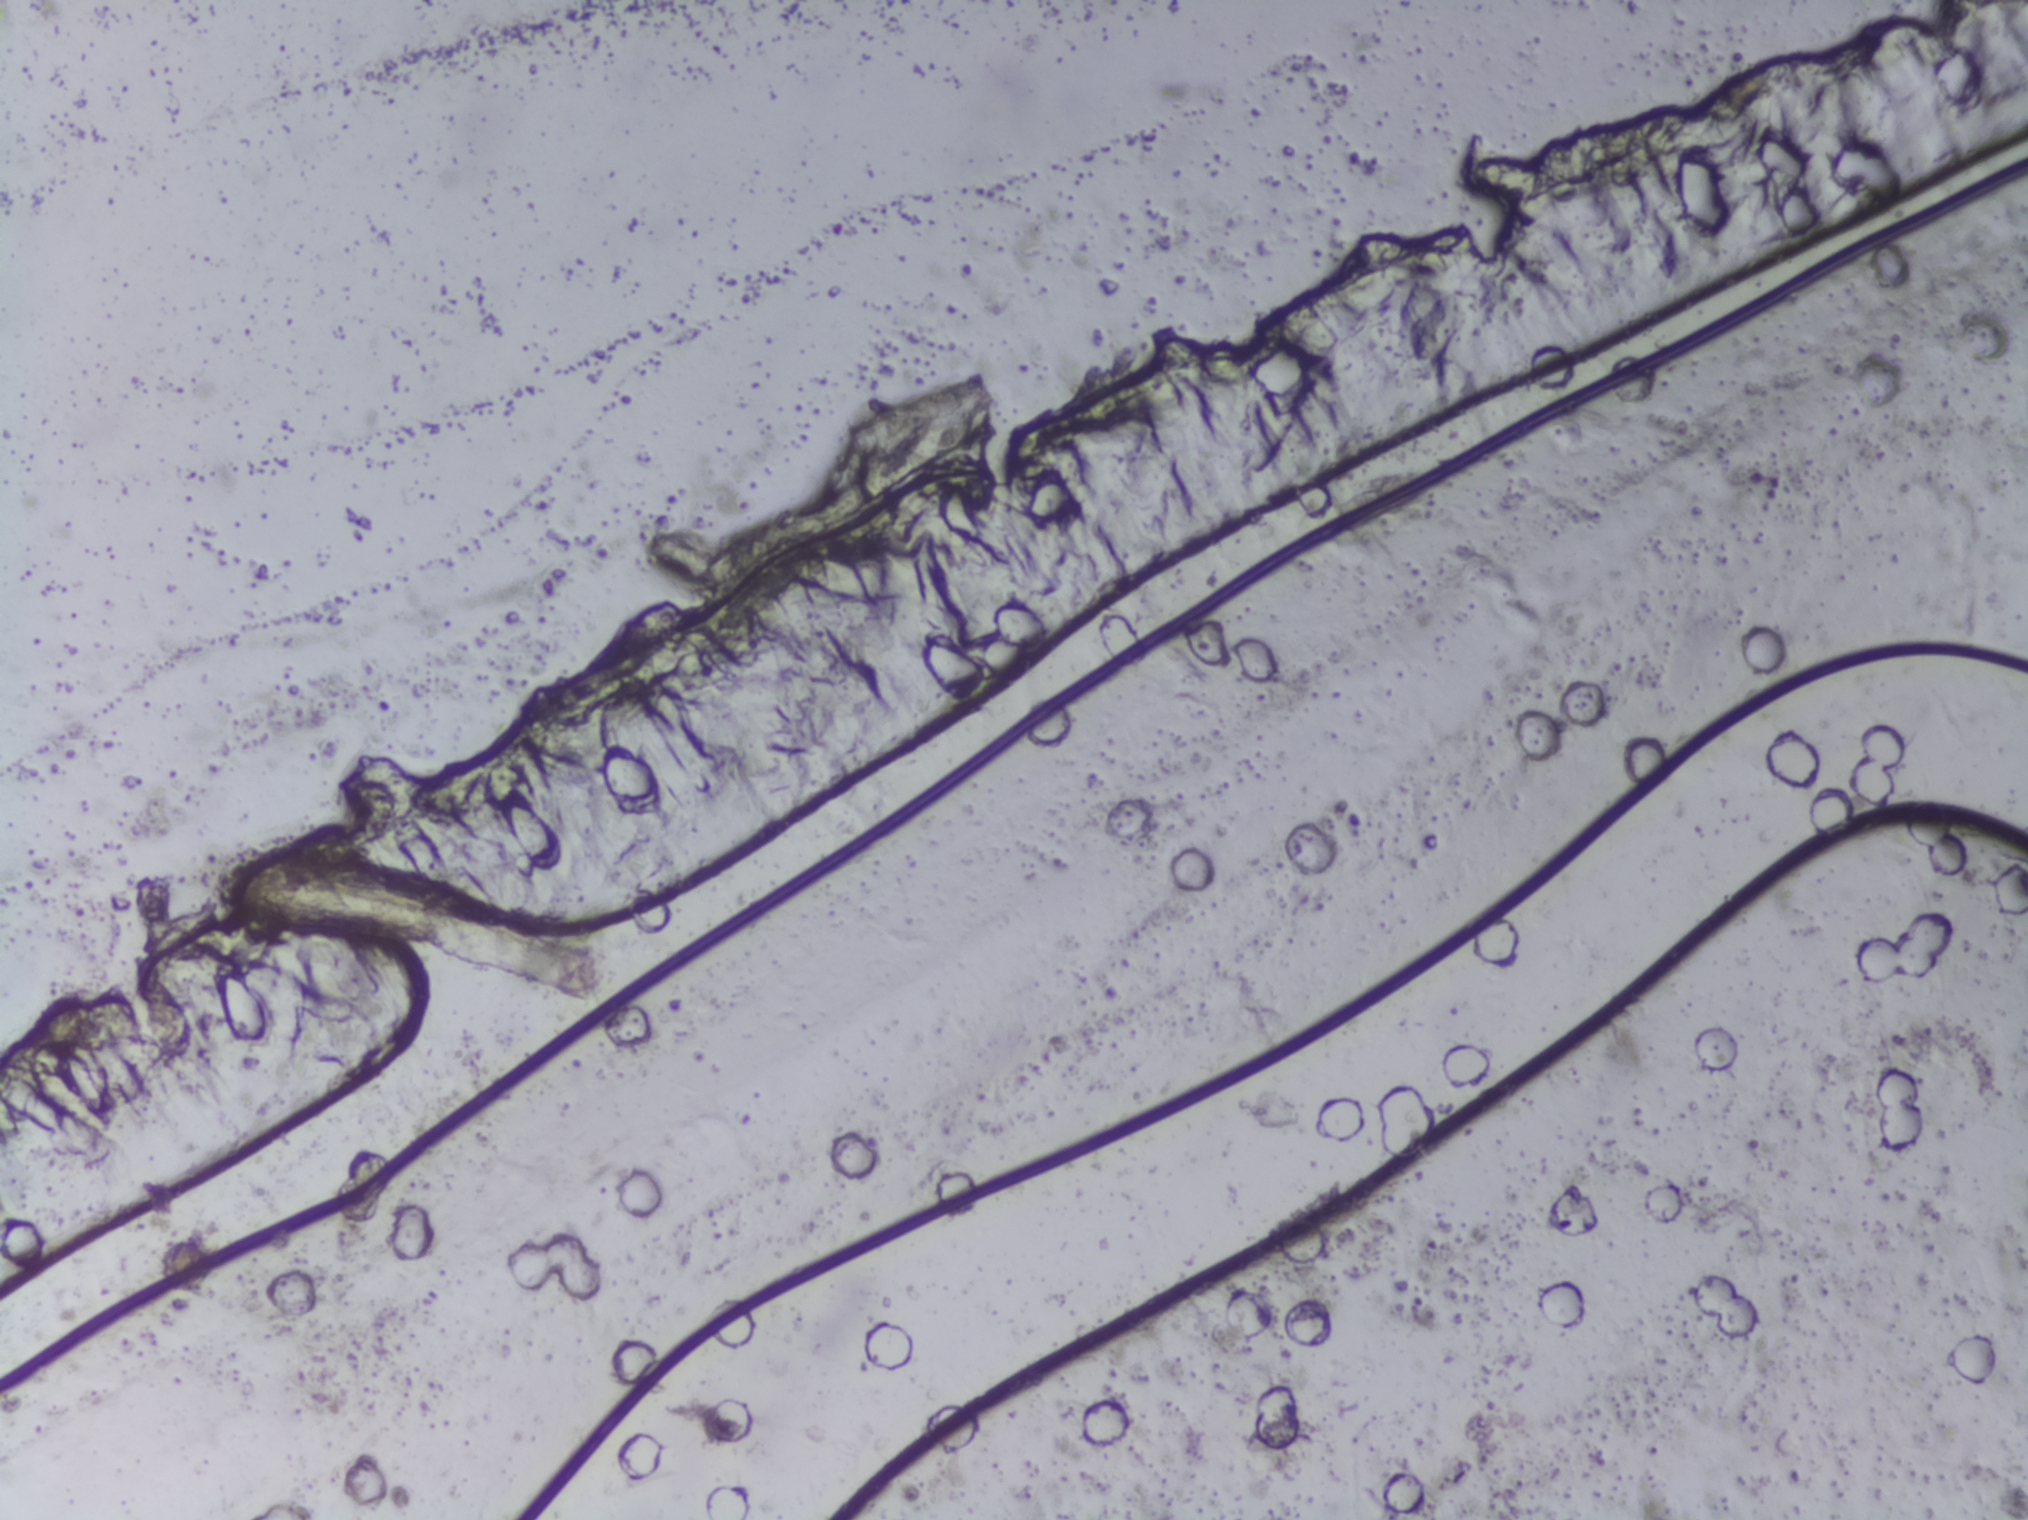
One field of view of a urine filter membrane, 4× objective, 2028 × 1520 pixels.
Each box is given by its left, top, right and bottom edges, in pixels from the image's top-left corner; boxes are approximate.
No Schistosoma egg is outlined in this image's expert annotation.